Urine filter membrane photographed through a 4× microscope objective.
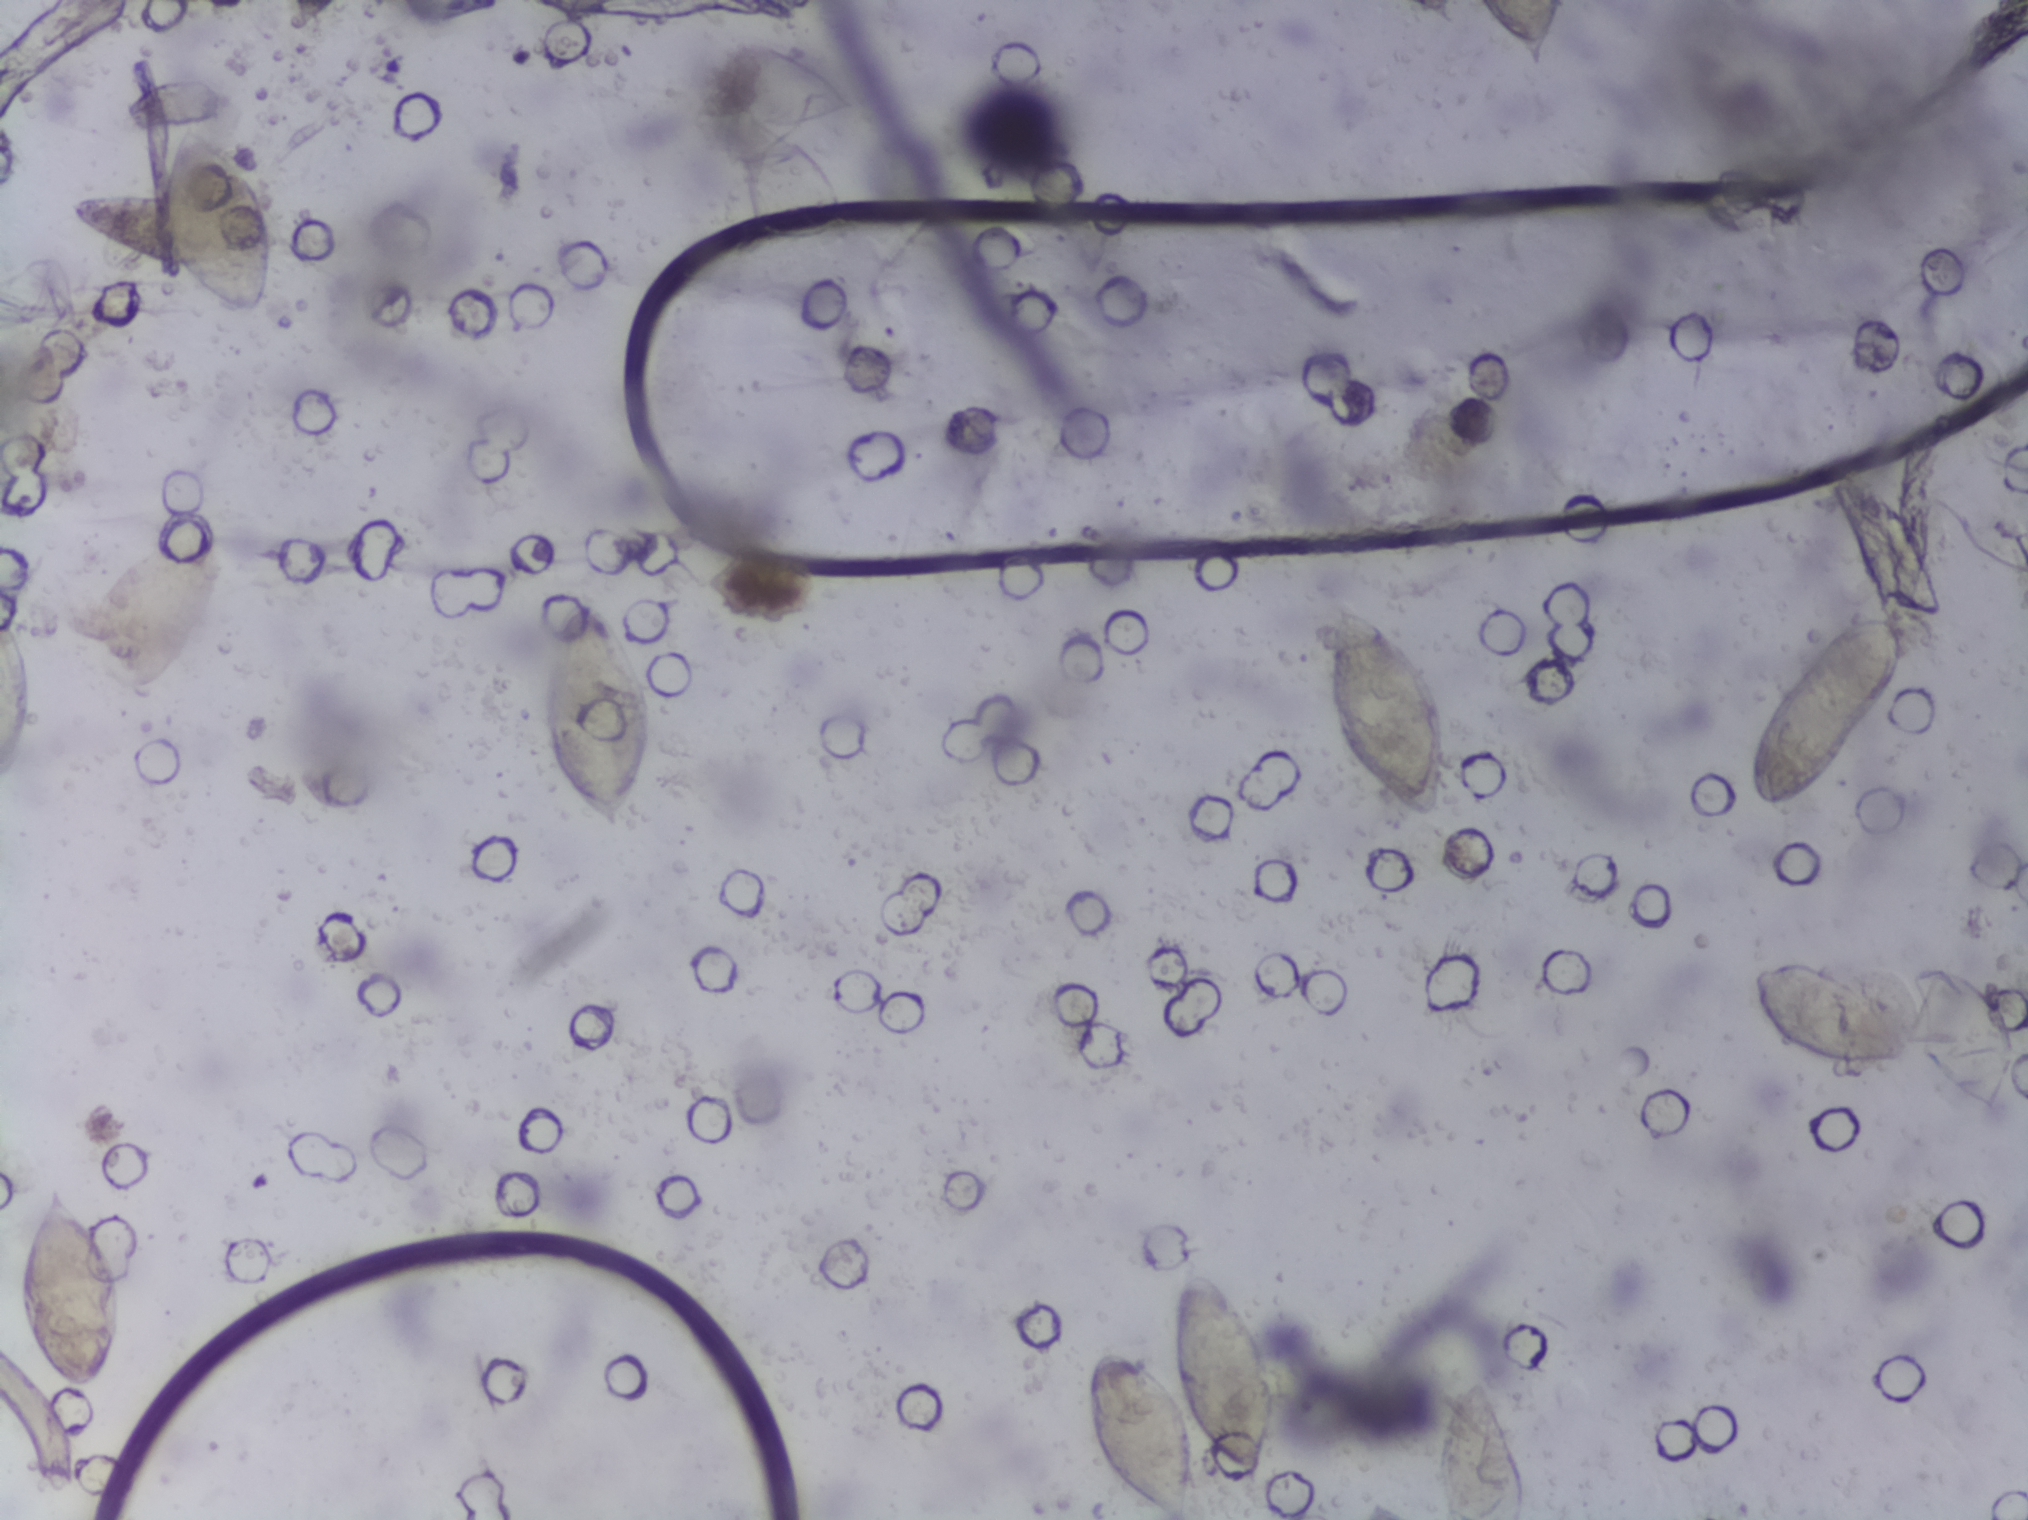
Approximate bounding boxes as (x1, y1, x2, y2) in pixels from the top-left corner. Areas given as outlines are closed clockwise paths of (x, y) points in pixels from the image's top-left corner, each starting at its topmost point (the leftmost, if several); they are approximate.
Schistosoma eggs are outlined in ten areas of this image, listed from left to right: box (0, 601, 29, 778) (reaching the left edge of the frame); box (17, 1175, 131, 1402); outline (183, 119), (205, 125), (234, 147), (262, 205), (302, 243), (273, 257), (272, 305), (259, 320), (243, 321), (179, 268), (135, 257), (67, 210), (68, 191), (160, 188), (168, 133); box (533, 597, 655, 831); box (1083, 1250, 1280, 1519) (reaching the bottom edge of the frame); box (1328, 602, 1443, 819); box (1429, 1371, 1530, 1519) (reaching the bottom edge of the frame); box (1479, 0, 1563, 67) (reaching the top edge of the frame); box (1744, 613, 1908, 810); box (1748, 958, 2020, 1120). Eggs that touch can end up inside the same outlined area.